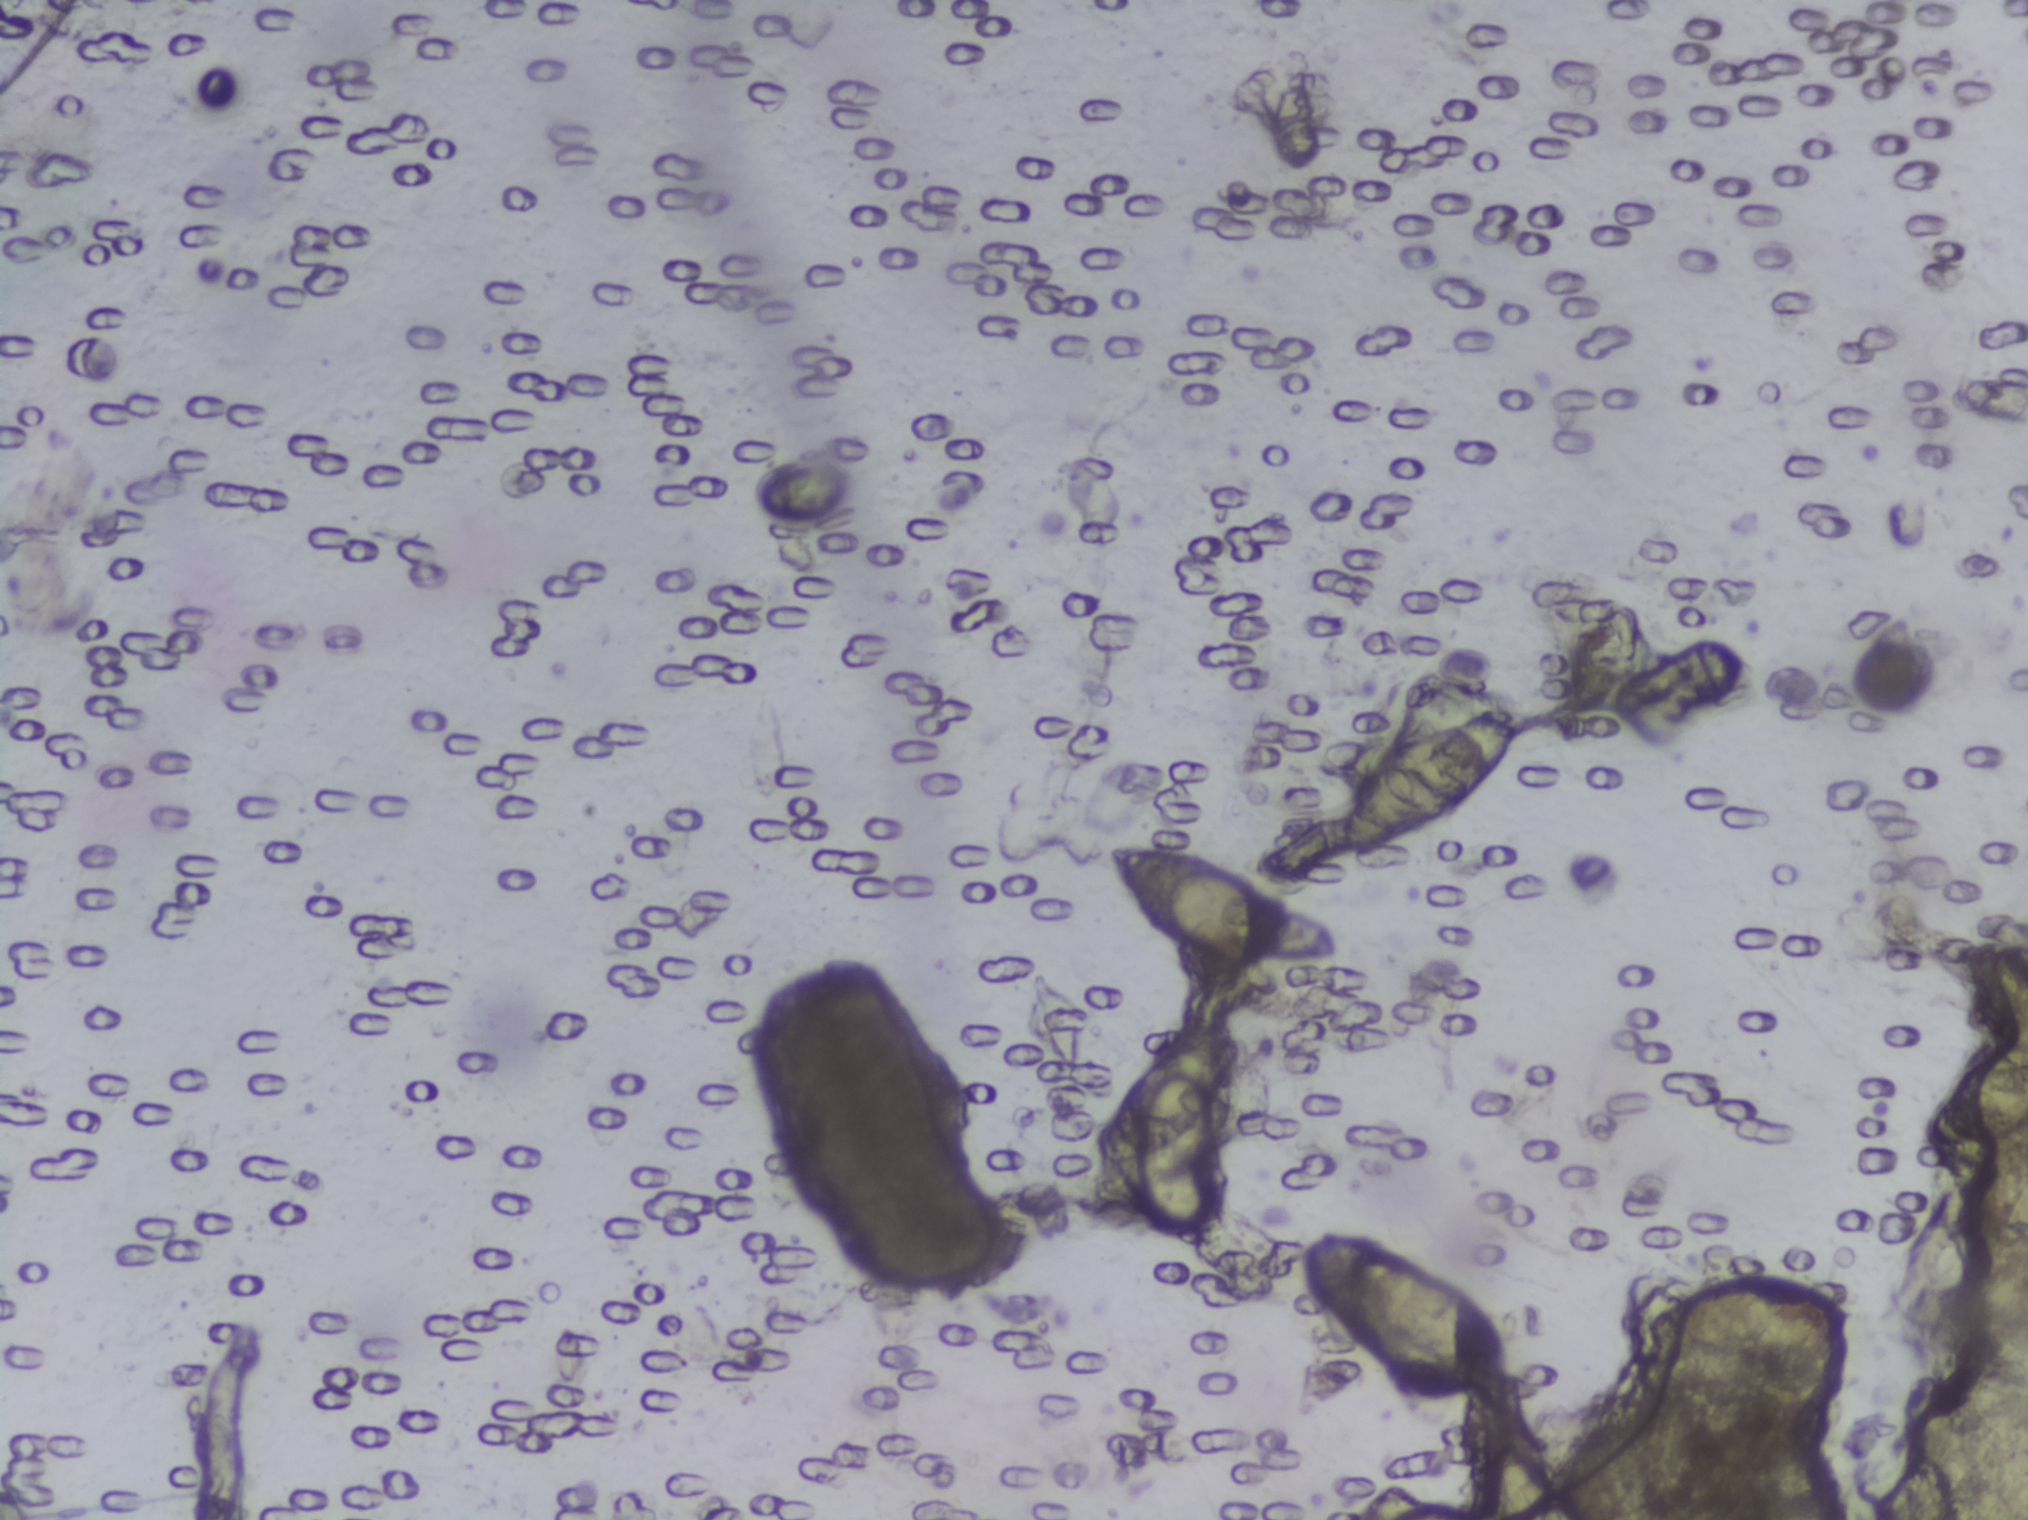
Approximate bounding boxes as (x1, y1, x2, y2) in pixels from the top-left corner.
Three areas of this image are outlined as Schistosoma eggs, from left to right: (1109, 842, 1267, 963); (1293, 1231, 1510, 1409); (1342, 712, 1525, 851). A single outlined area may contain several eggs.
Photograph from an automated digital microscope: urine filter membrane, 4× objective.